Urine filter membrane photographed through a 4× microscope objective. The field of view is about 1.5 mm × 1.1 mm.
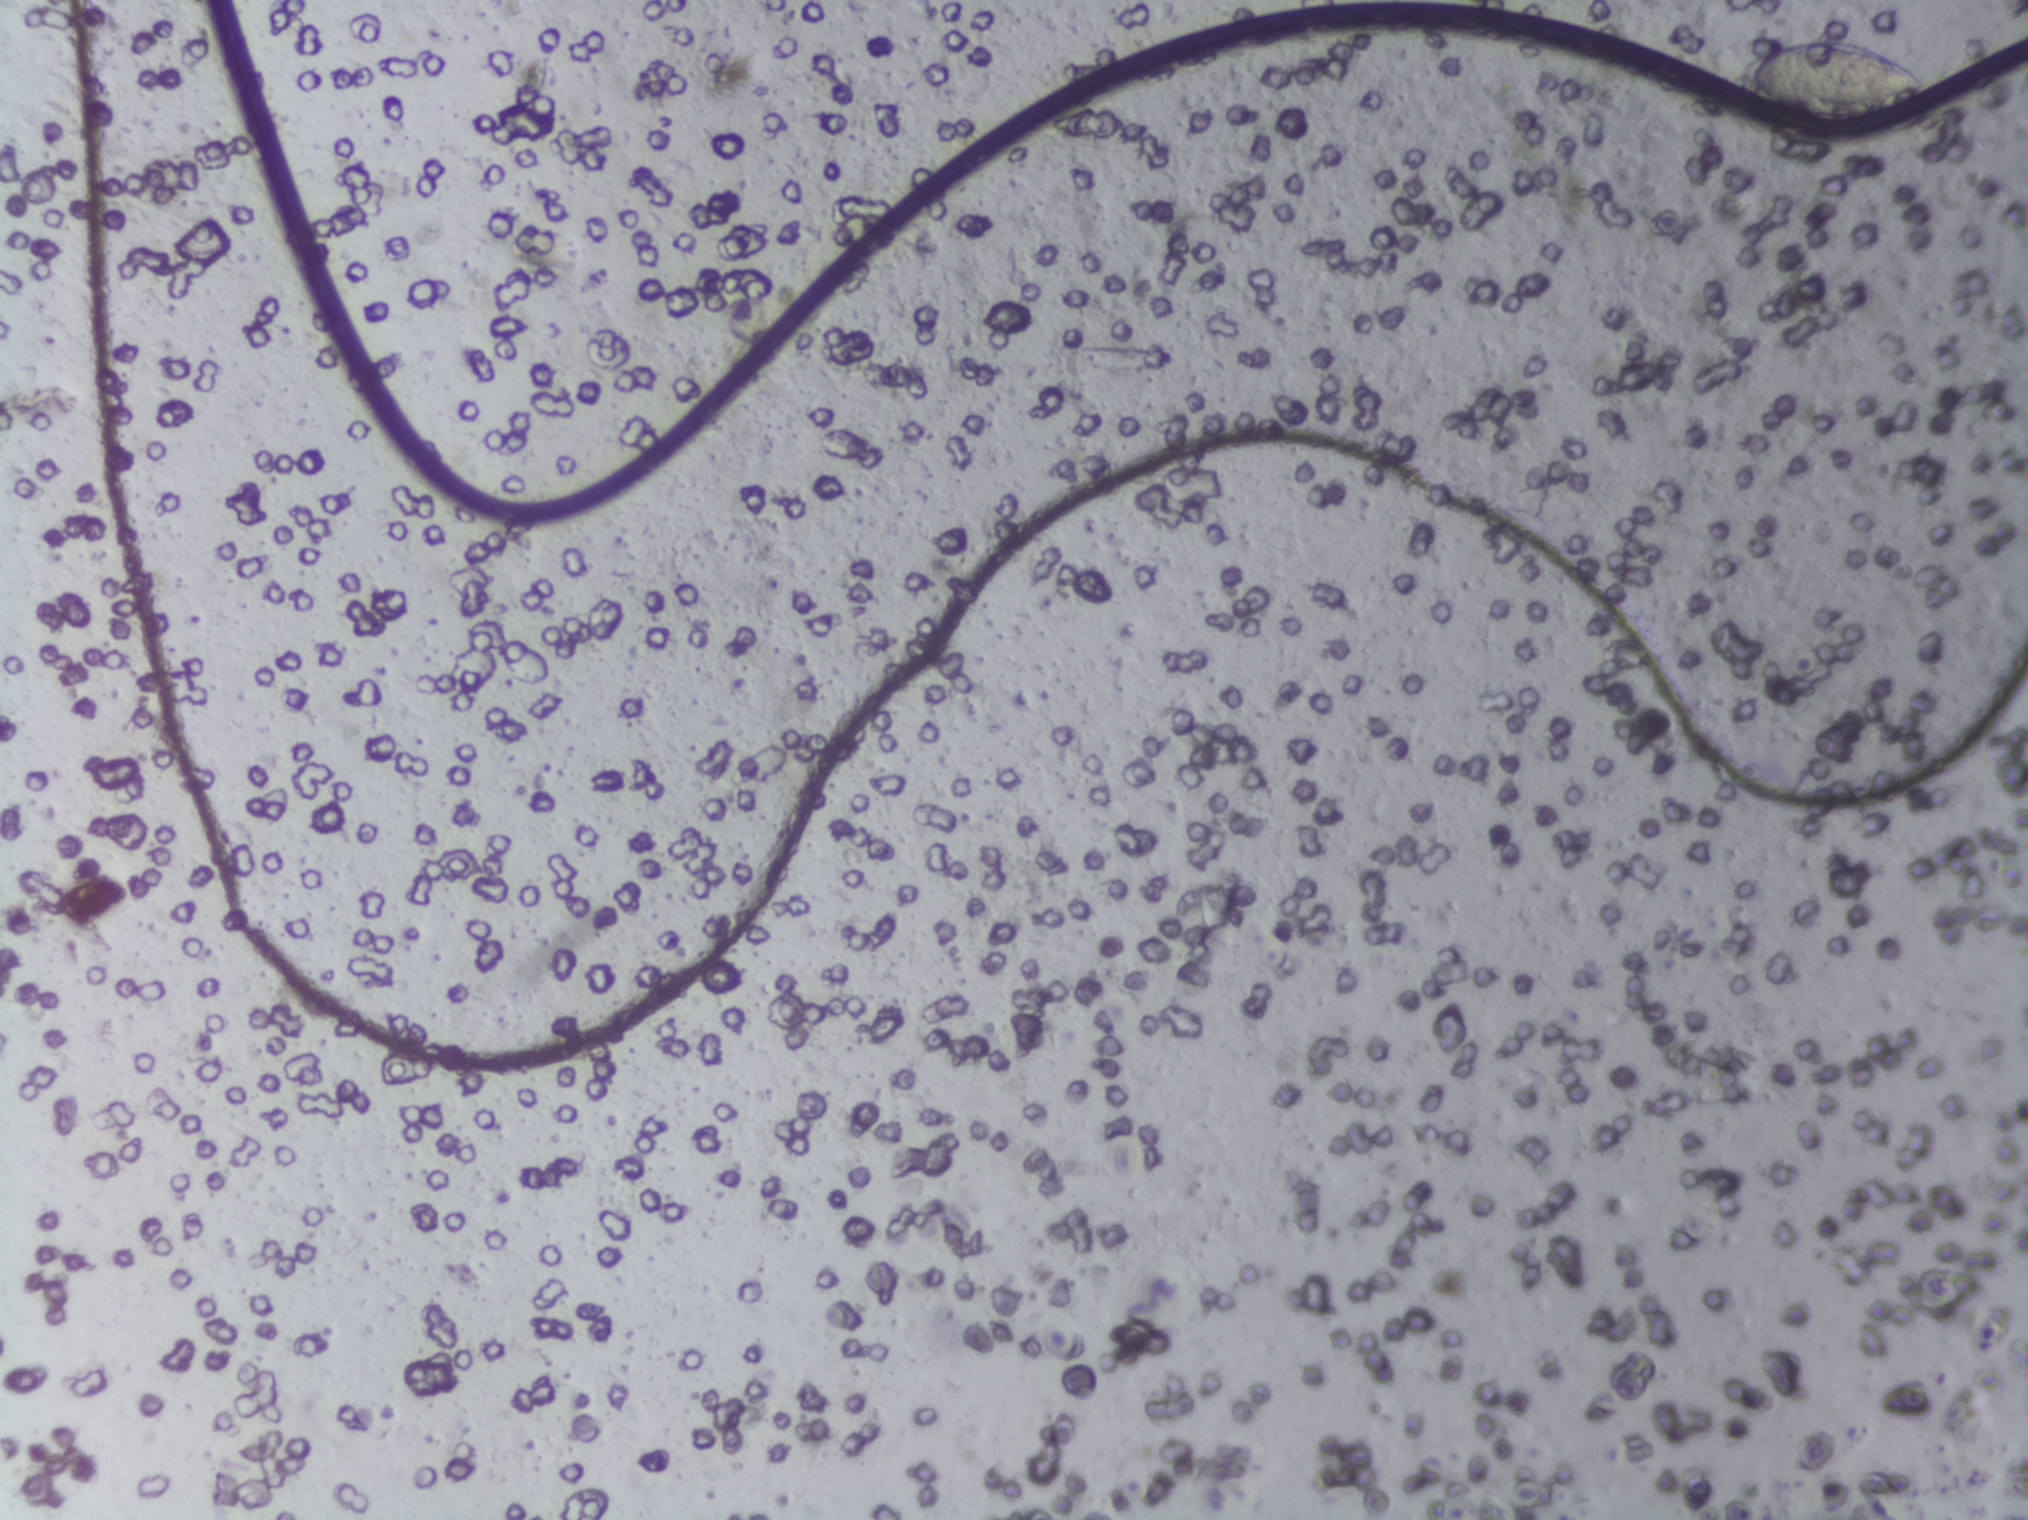
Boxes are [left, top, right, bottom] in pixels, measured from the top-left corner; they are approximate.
Schistosoma eggs are outlined in the expert annotation at [1731, 41, 1927, 126]. Marked pixels, not the box around them: about 0.4% of the image. A single outlined area may contain several eggs.